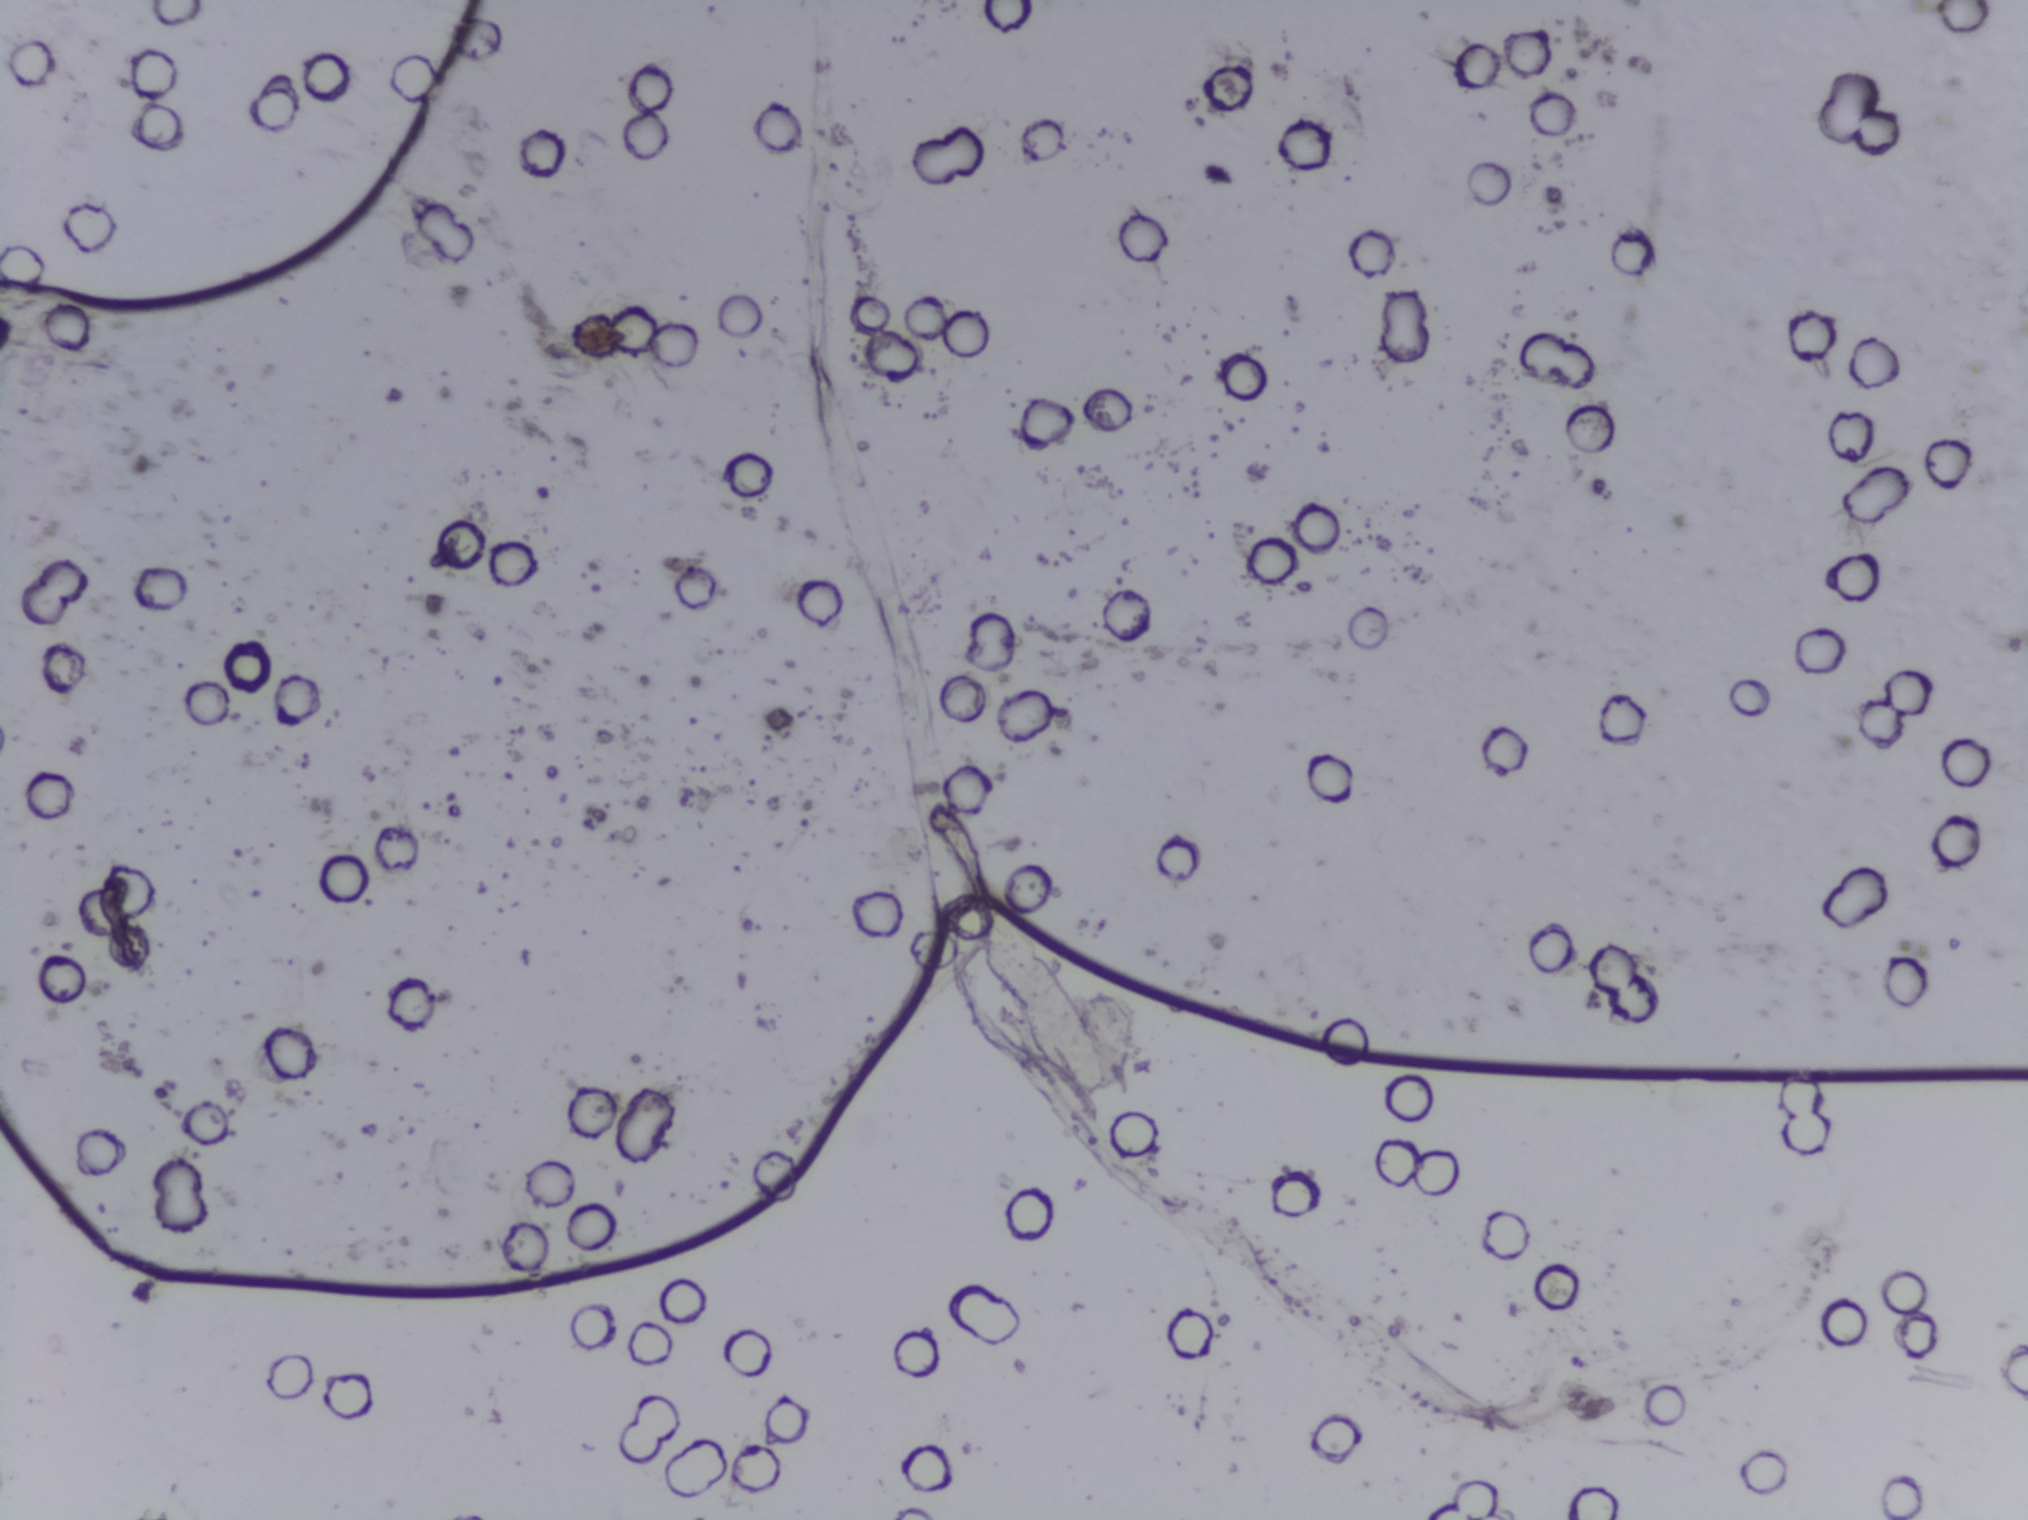
Urine filtration membrane under a 4× objective, photographed by an automated digital microscope.
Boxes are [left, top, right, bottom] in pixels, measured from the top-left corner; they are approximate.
The expert annotation outlines no Schistosoma egg in this image.